Urine filter membrane photographed through a 4× microscope objective.
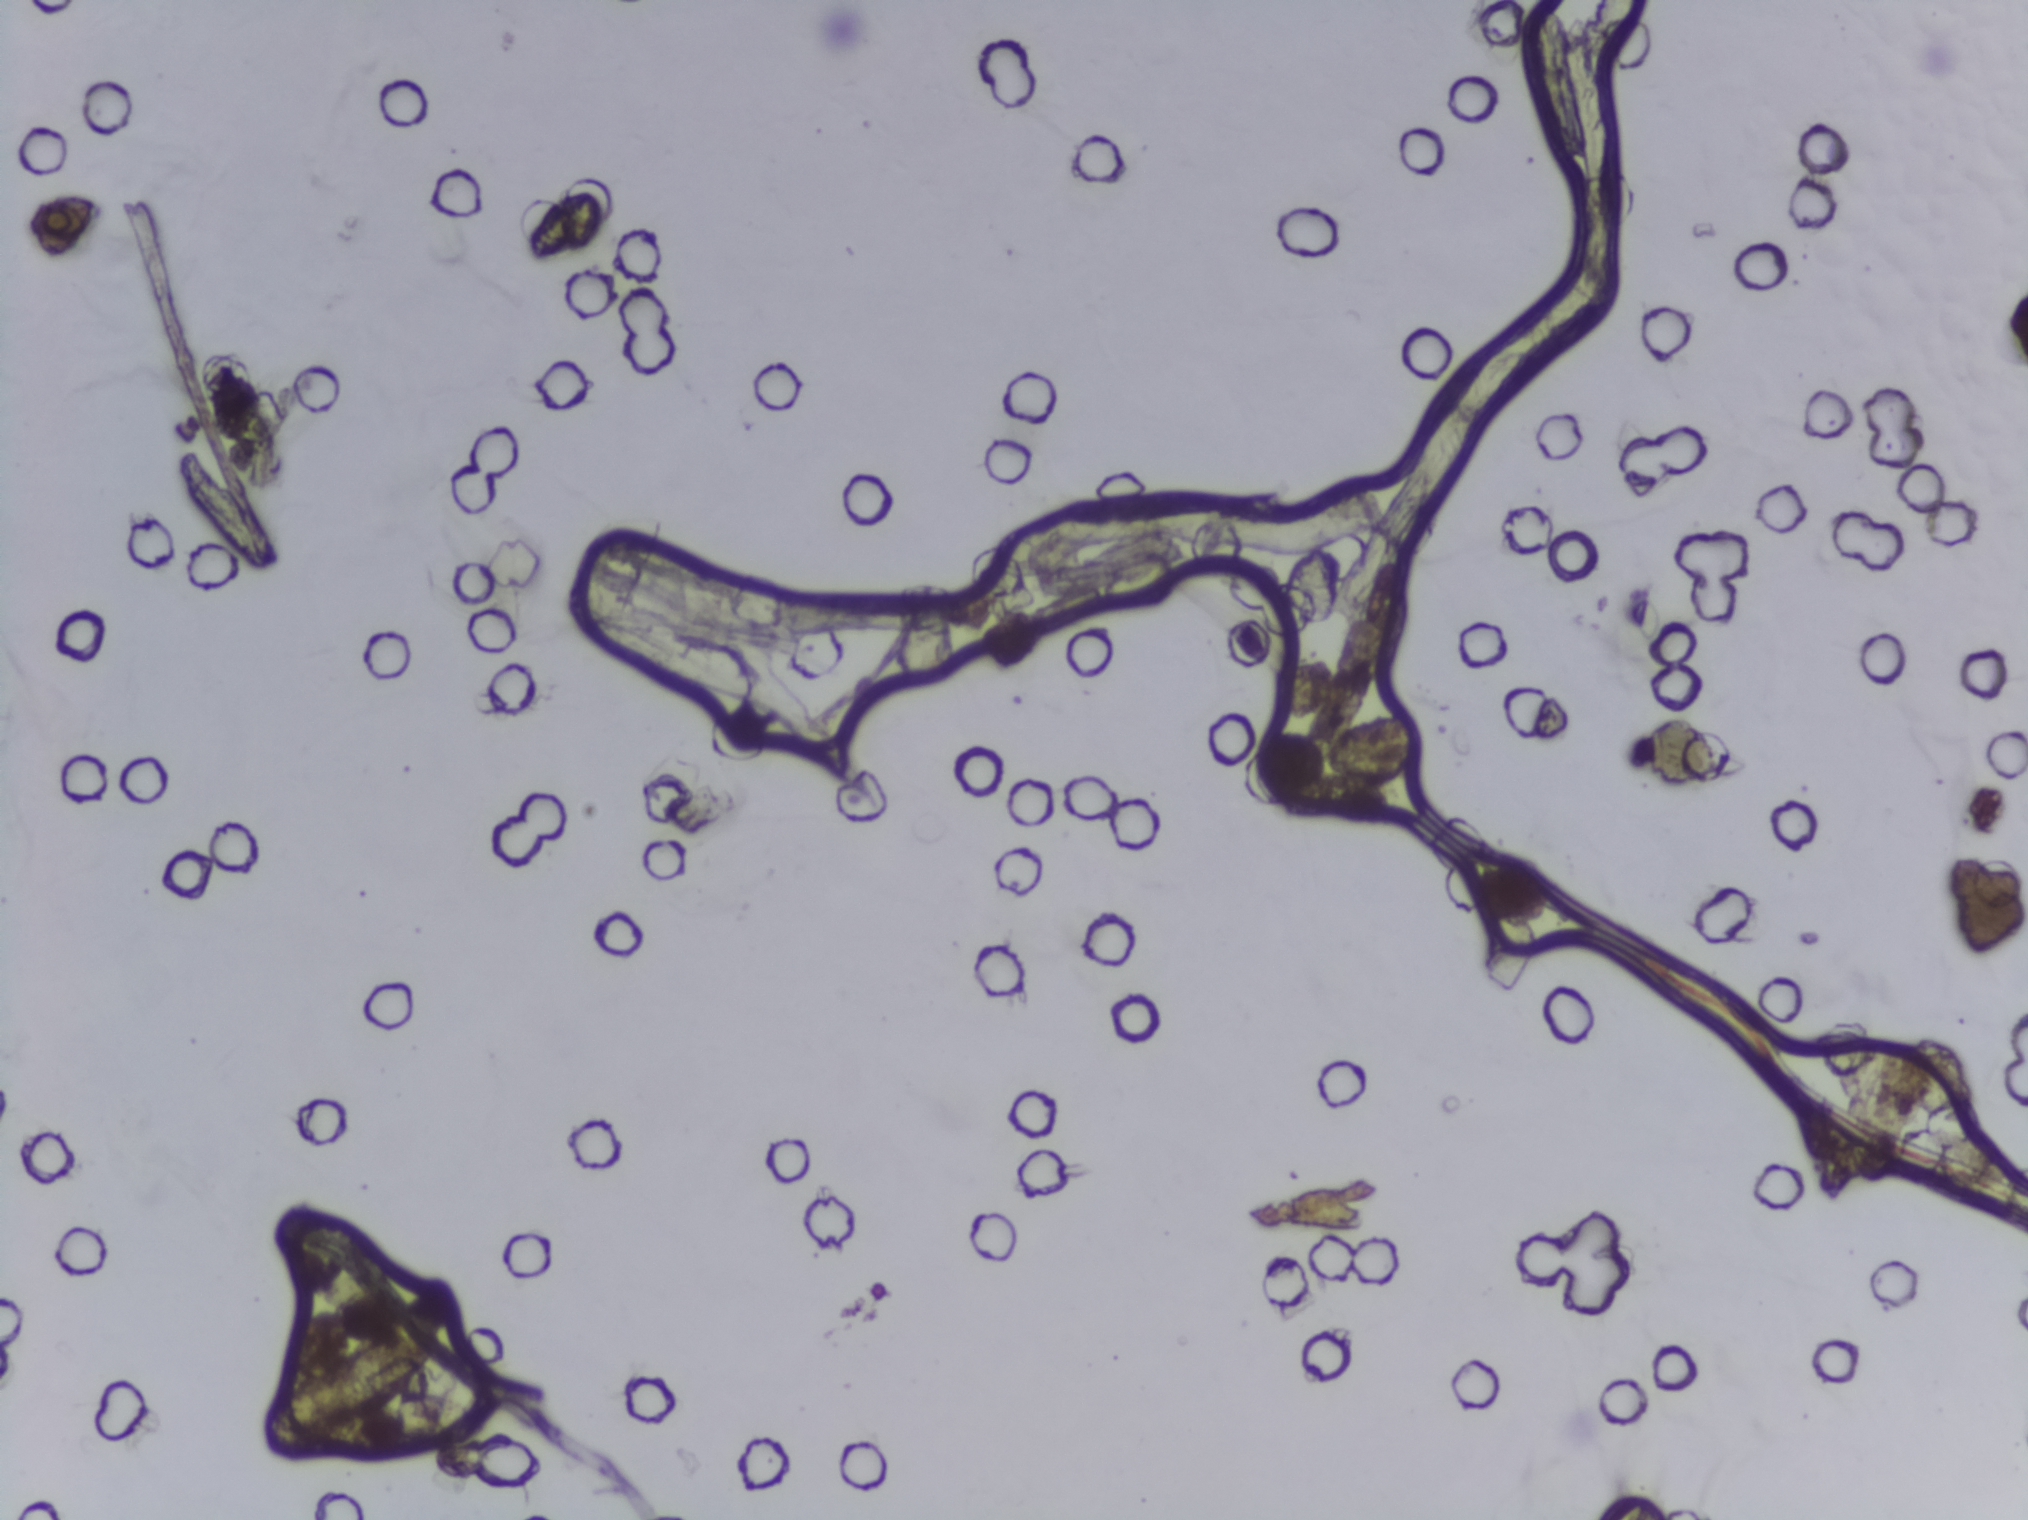
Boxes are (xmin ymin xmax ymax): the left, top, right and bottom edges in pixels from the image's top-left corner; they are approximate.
No Schistosoma egg is outlined in this image's expert annotation.